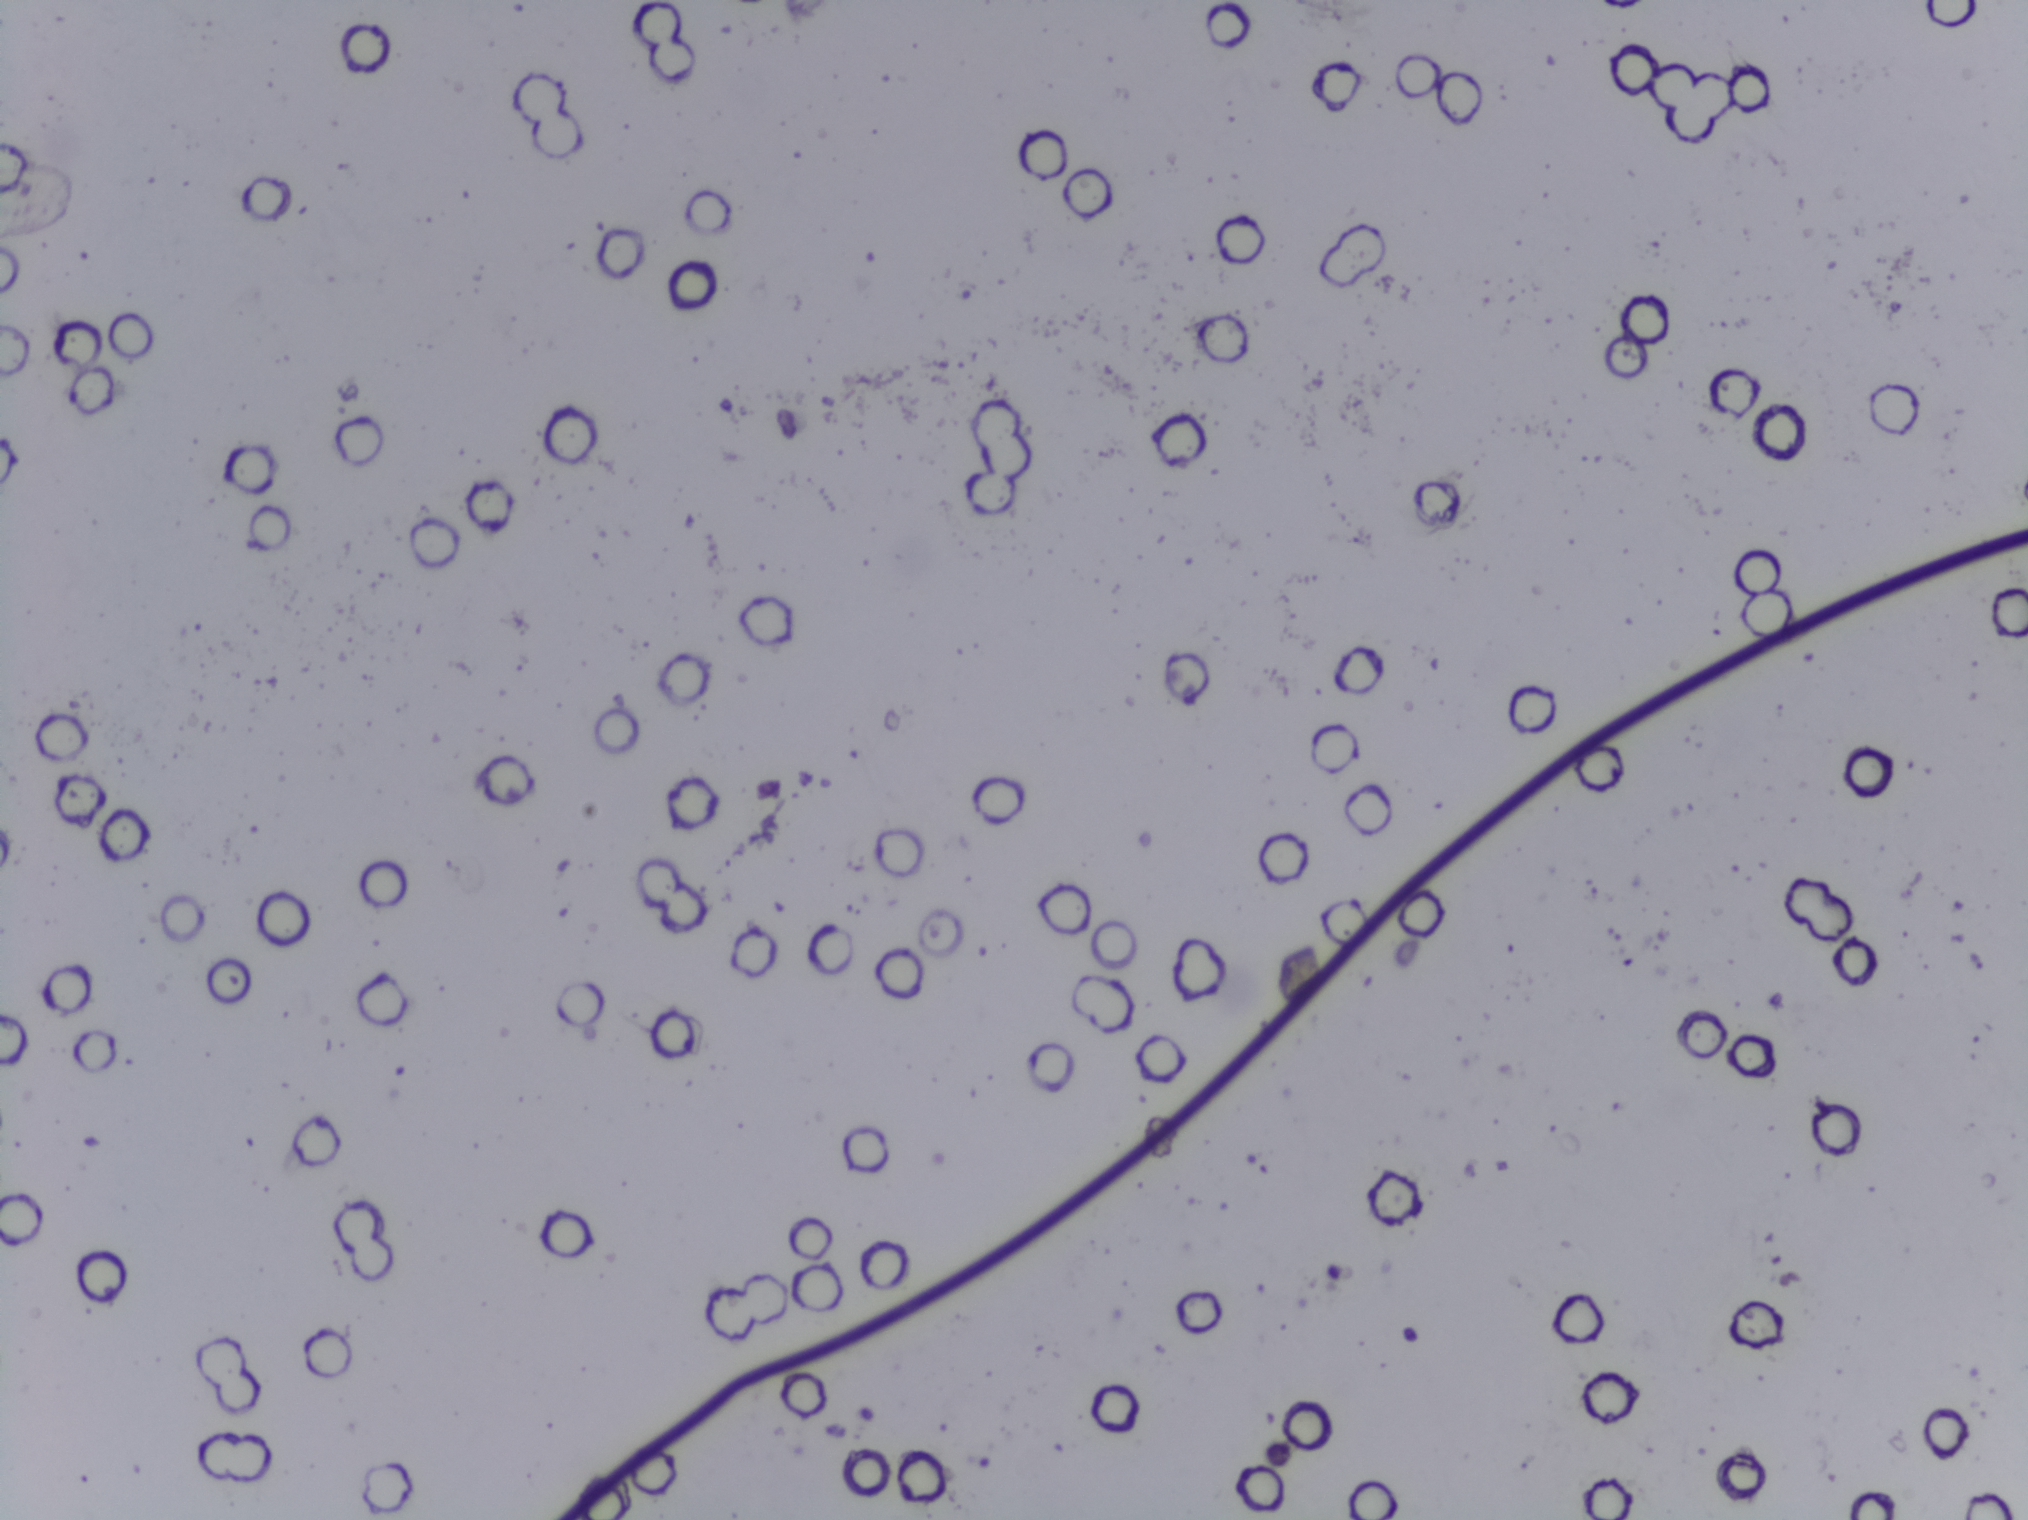
Photograph from an automated digital microscope: urine filter membrane, 4× objective. The image covers about 1.5 × 1.1 mm of the membrane.
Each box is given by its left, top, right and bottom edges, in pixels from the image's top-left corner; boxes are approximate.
No Schistosoma egg is outlined in this image's expert annotation.